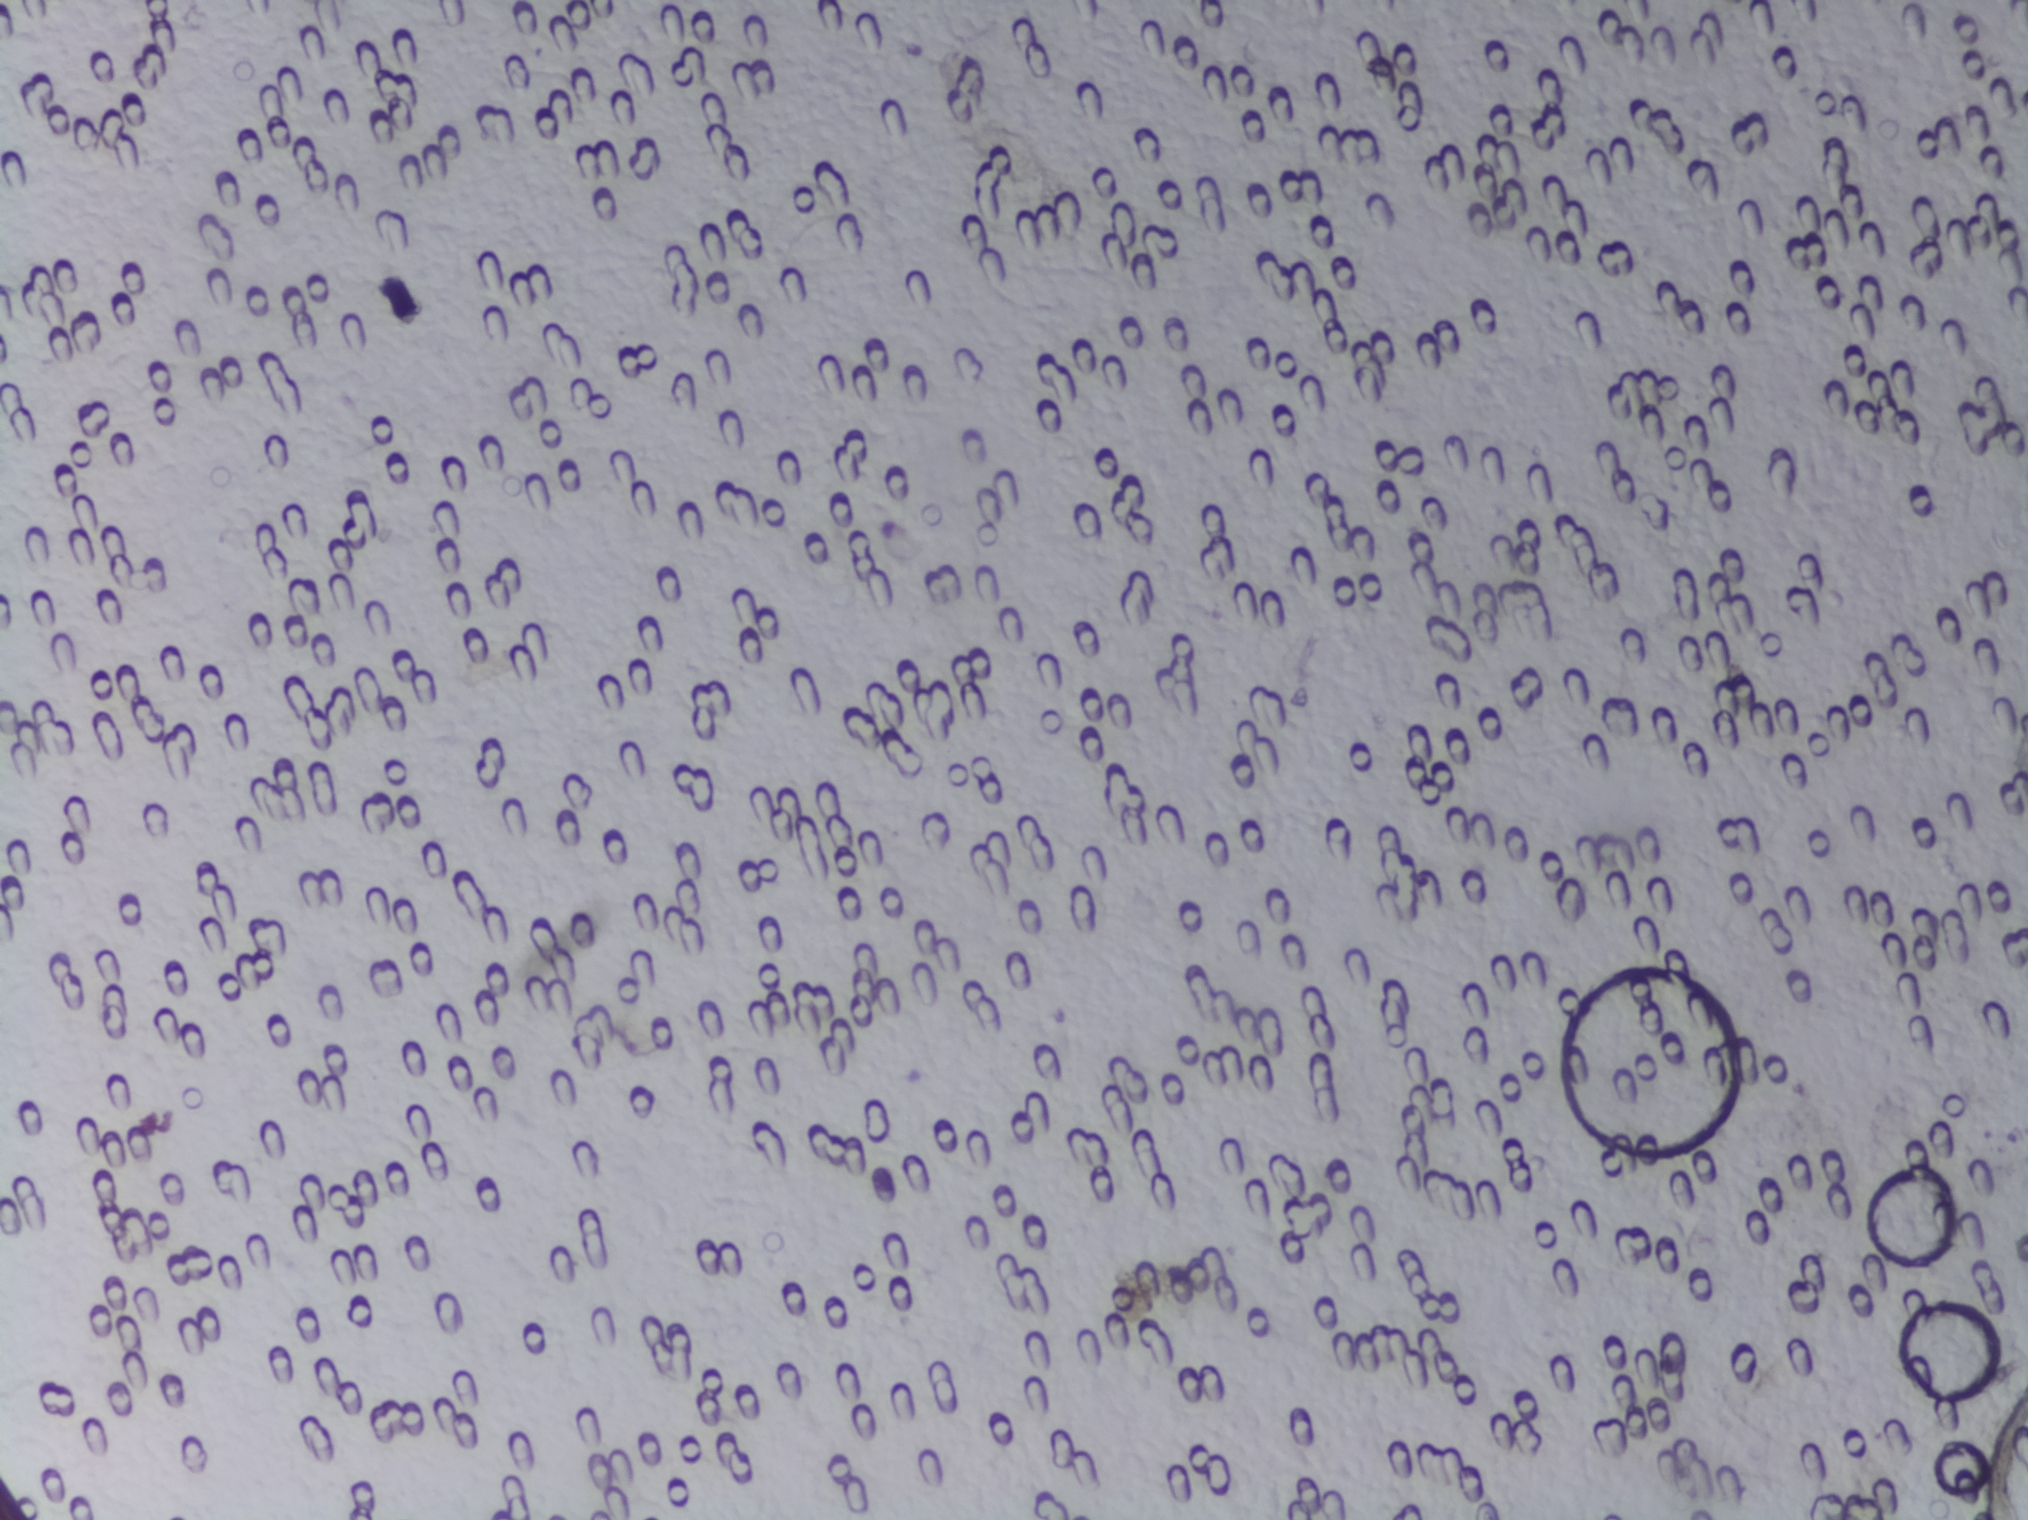
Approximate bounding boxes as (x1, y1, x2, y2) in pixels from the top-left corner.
No Schistosoma egg is outlined in this image's expert annotation.
Urine filtration membrane under a 4× objective, photographed by an automated digital microscope. Field of view: about 1.5 mm wide and 1.1 mm high.